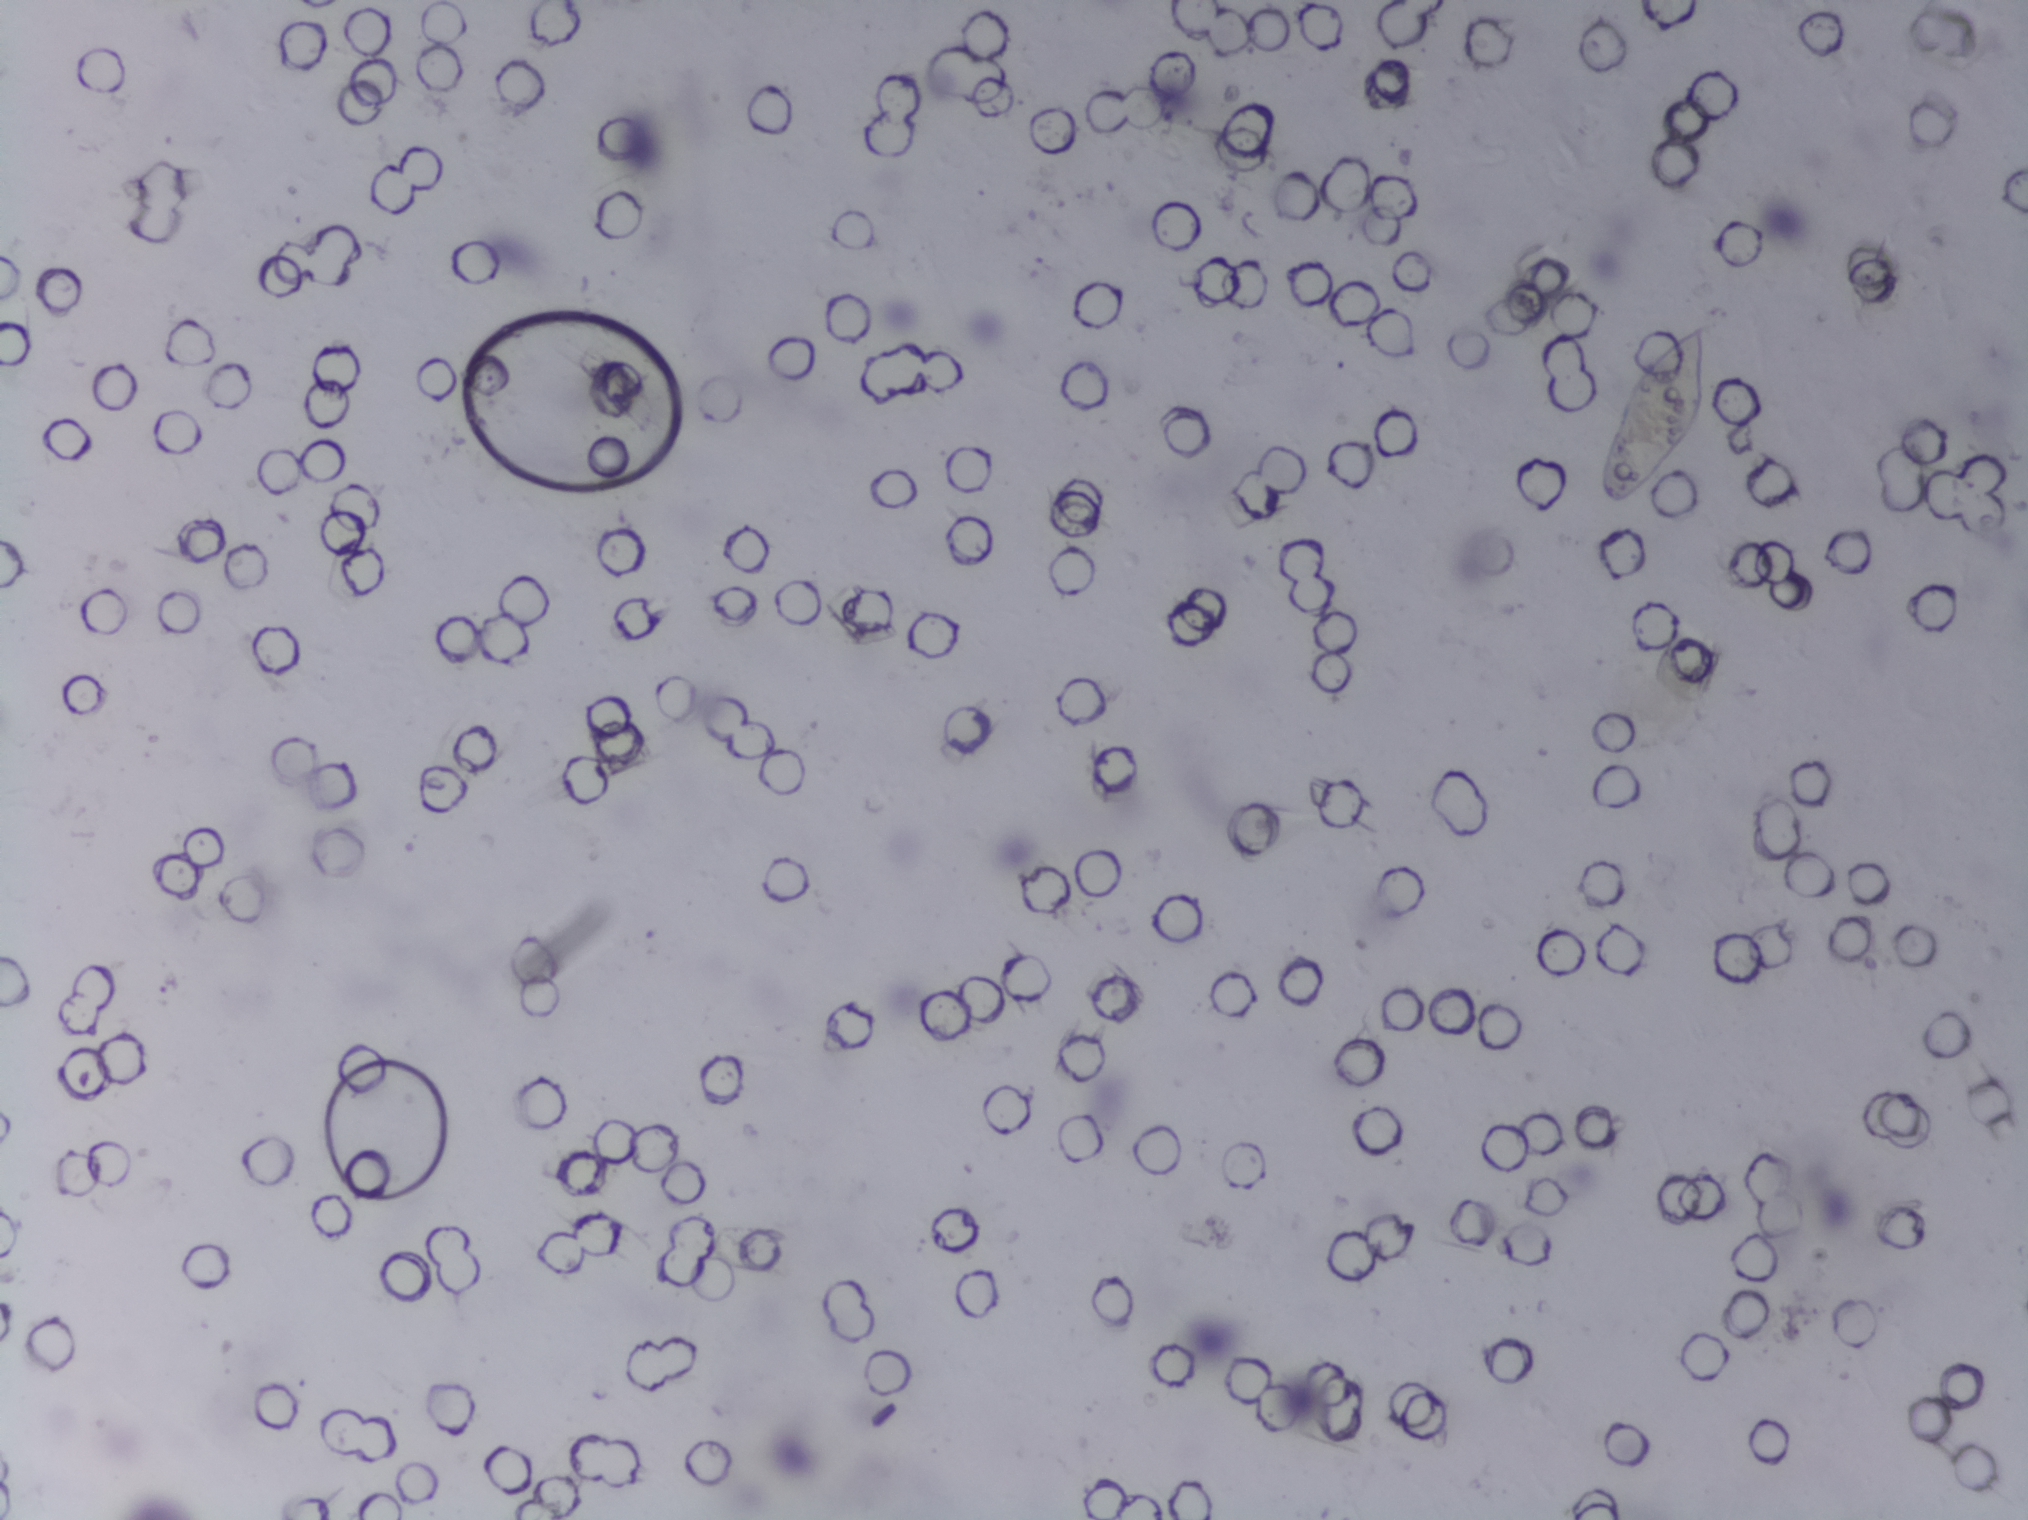
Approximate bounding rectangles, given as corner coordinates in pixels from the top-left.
Schistosoma eggs are outlined in one area of this image: (x1=1597, y1=323, x2=1707, y2=505). Marked pixels, not the box around them: about 0.4% of the image. Eggs that touch can end up inside the same outlined area.
One field of view of a urine filter membrane, 4× objective, 2028 × 1520 pixels. The image covers about 1.5 × 1.1 mm of the membrane.